Urine filtration membrane under a 4× objective, photographed by an automated digital microscope. The field of view is about 1.5 mm × 1.1 mm.
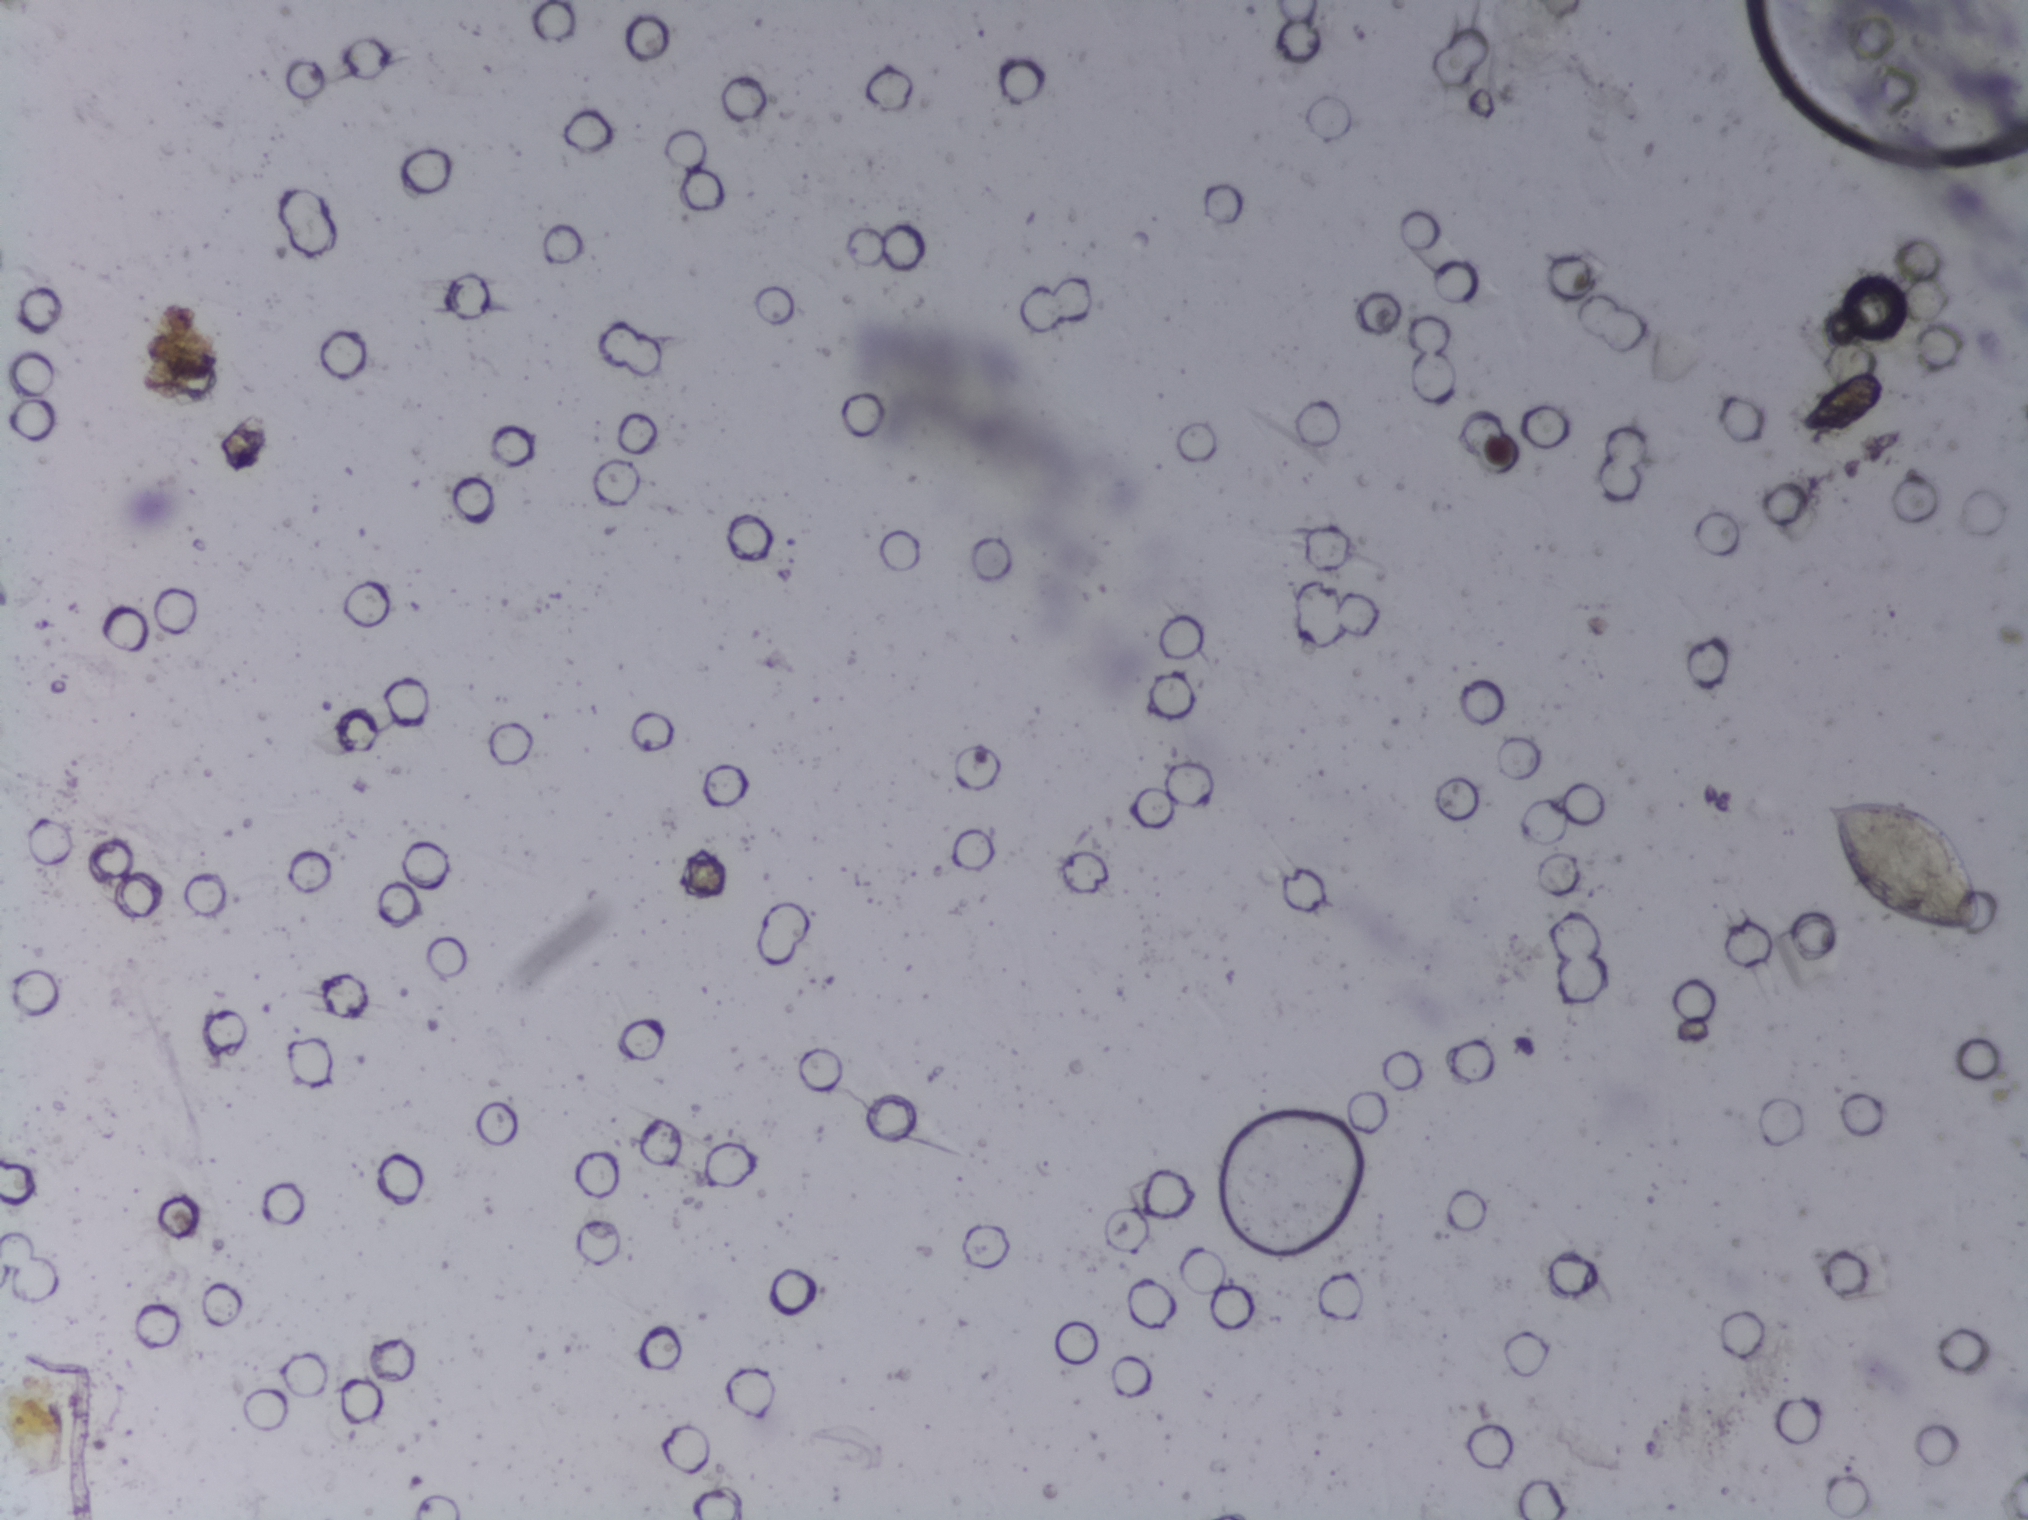
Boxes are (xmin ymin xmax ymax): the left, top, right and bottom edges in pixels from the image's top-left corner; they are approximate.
Schistosoma eggs, outlined areas: (xmin=1822 ymin=796 xmax=1982 ymax=937). Eggs that touch can end up inside the same outlined area. A marked egg may occasionally be S. mansoni rather than S. haematobium.